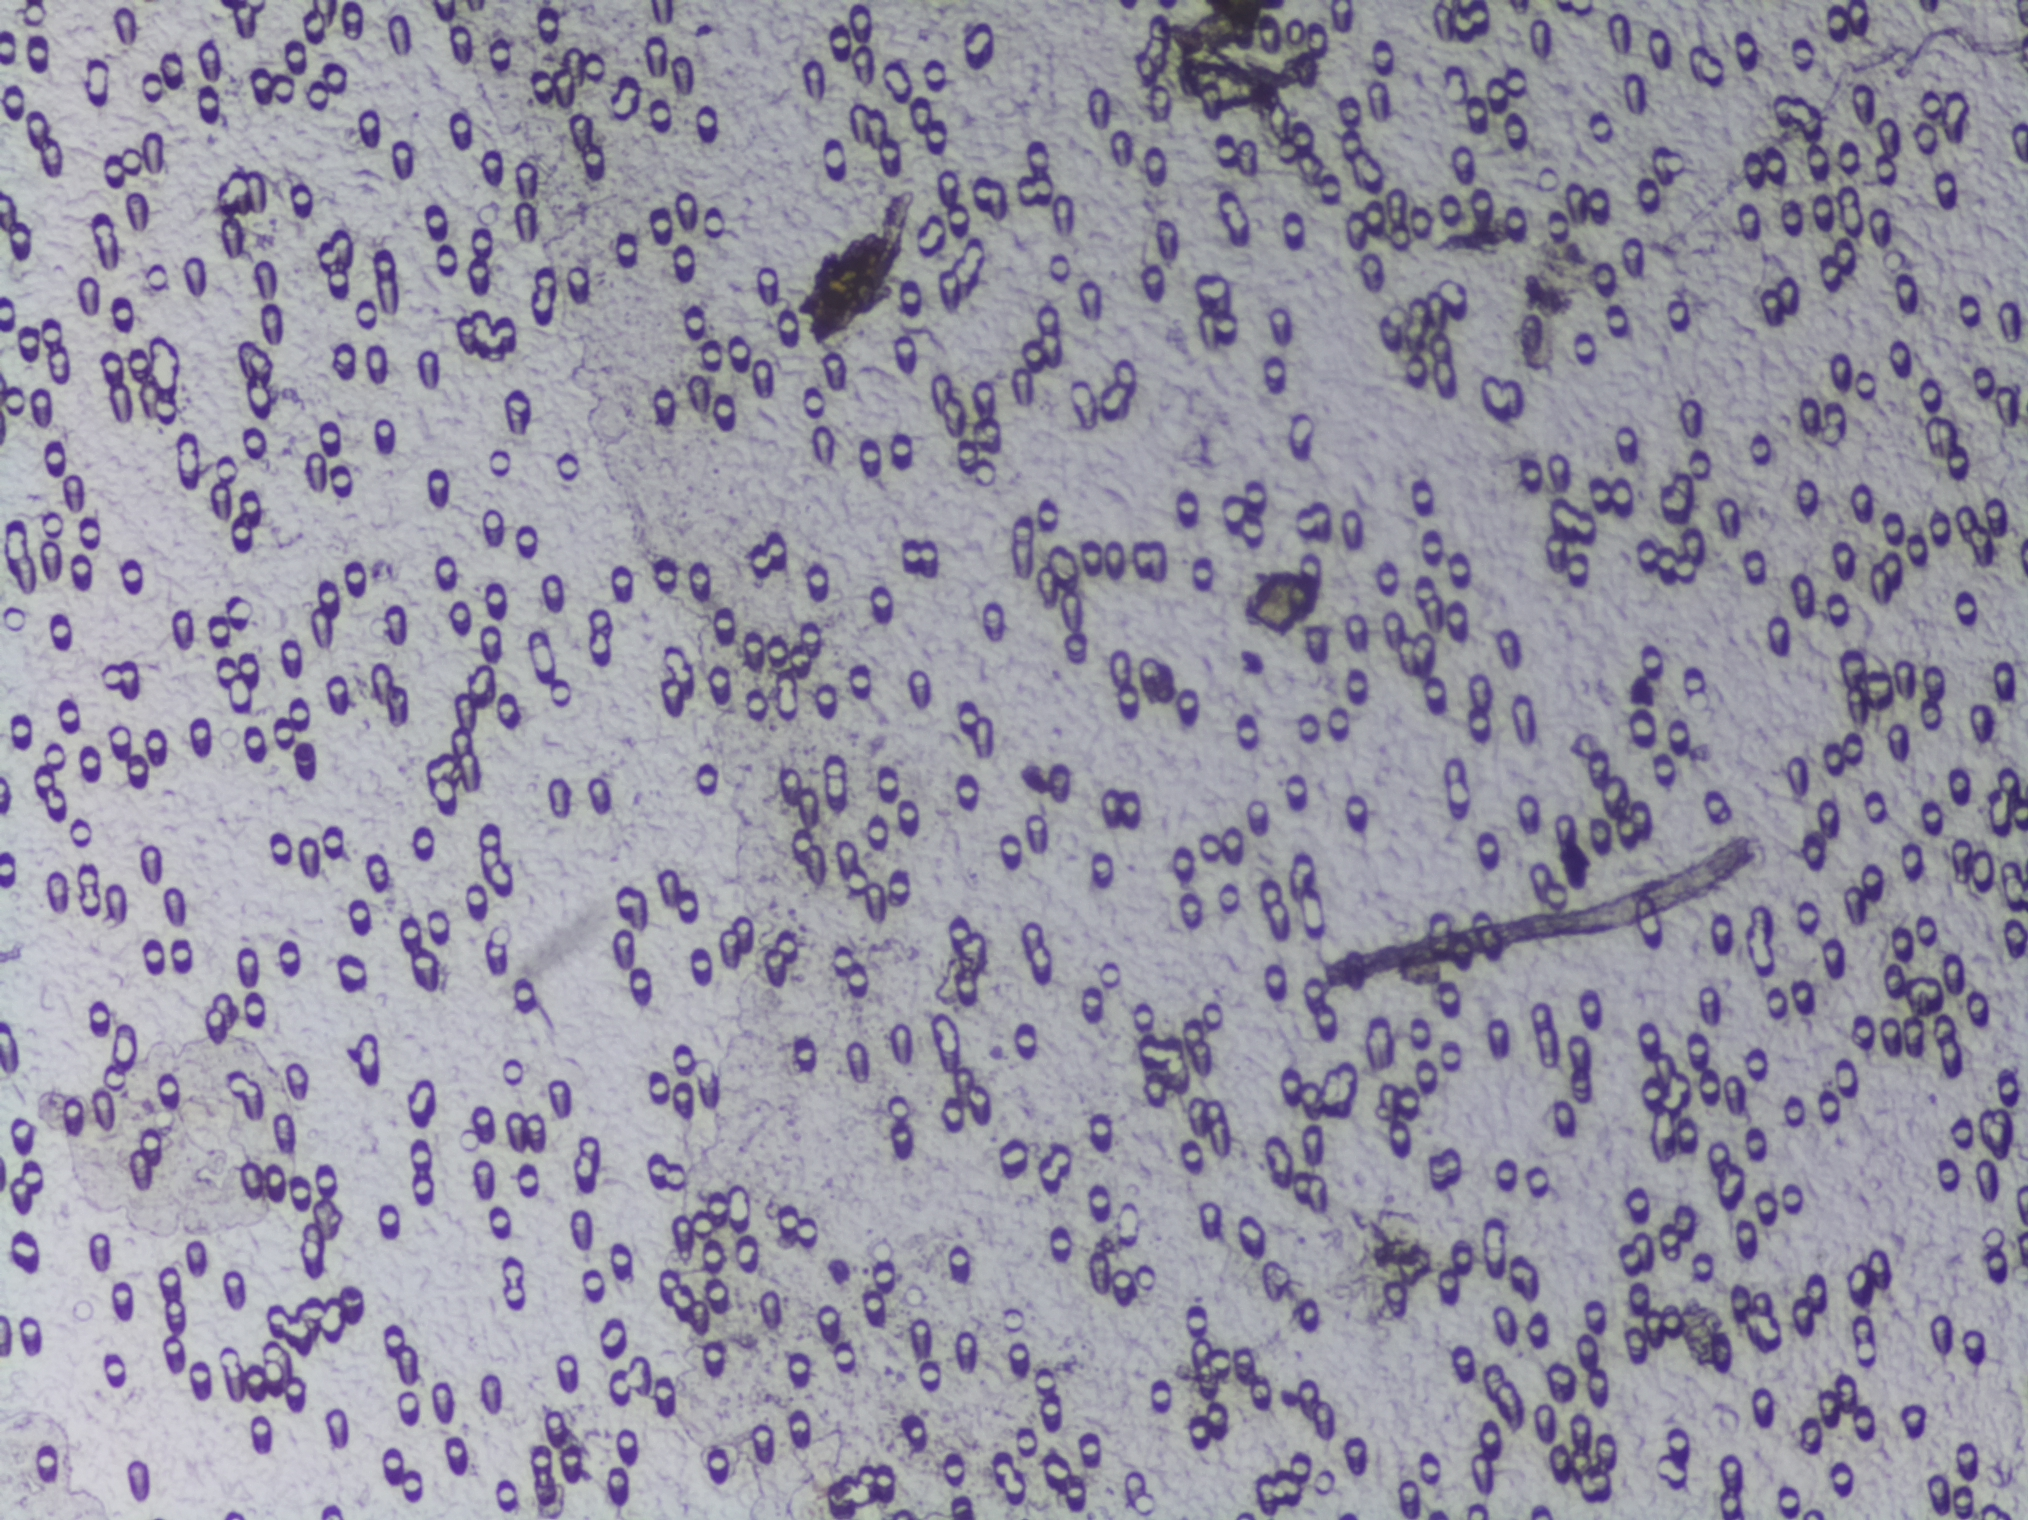
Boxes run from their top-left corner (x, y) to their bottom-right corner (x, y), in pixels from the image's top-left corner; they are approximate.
The expert annotation outlines no Schistosoma egg in this image.
Urine filter membrane photographed through a 4× microscope objective. The image covers about 1.5 × 1.1 mm of the membrane.